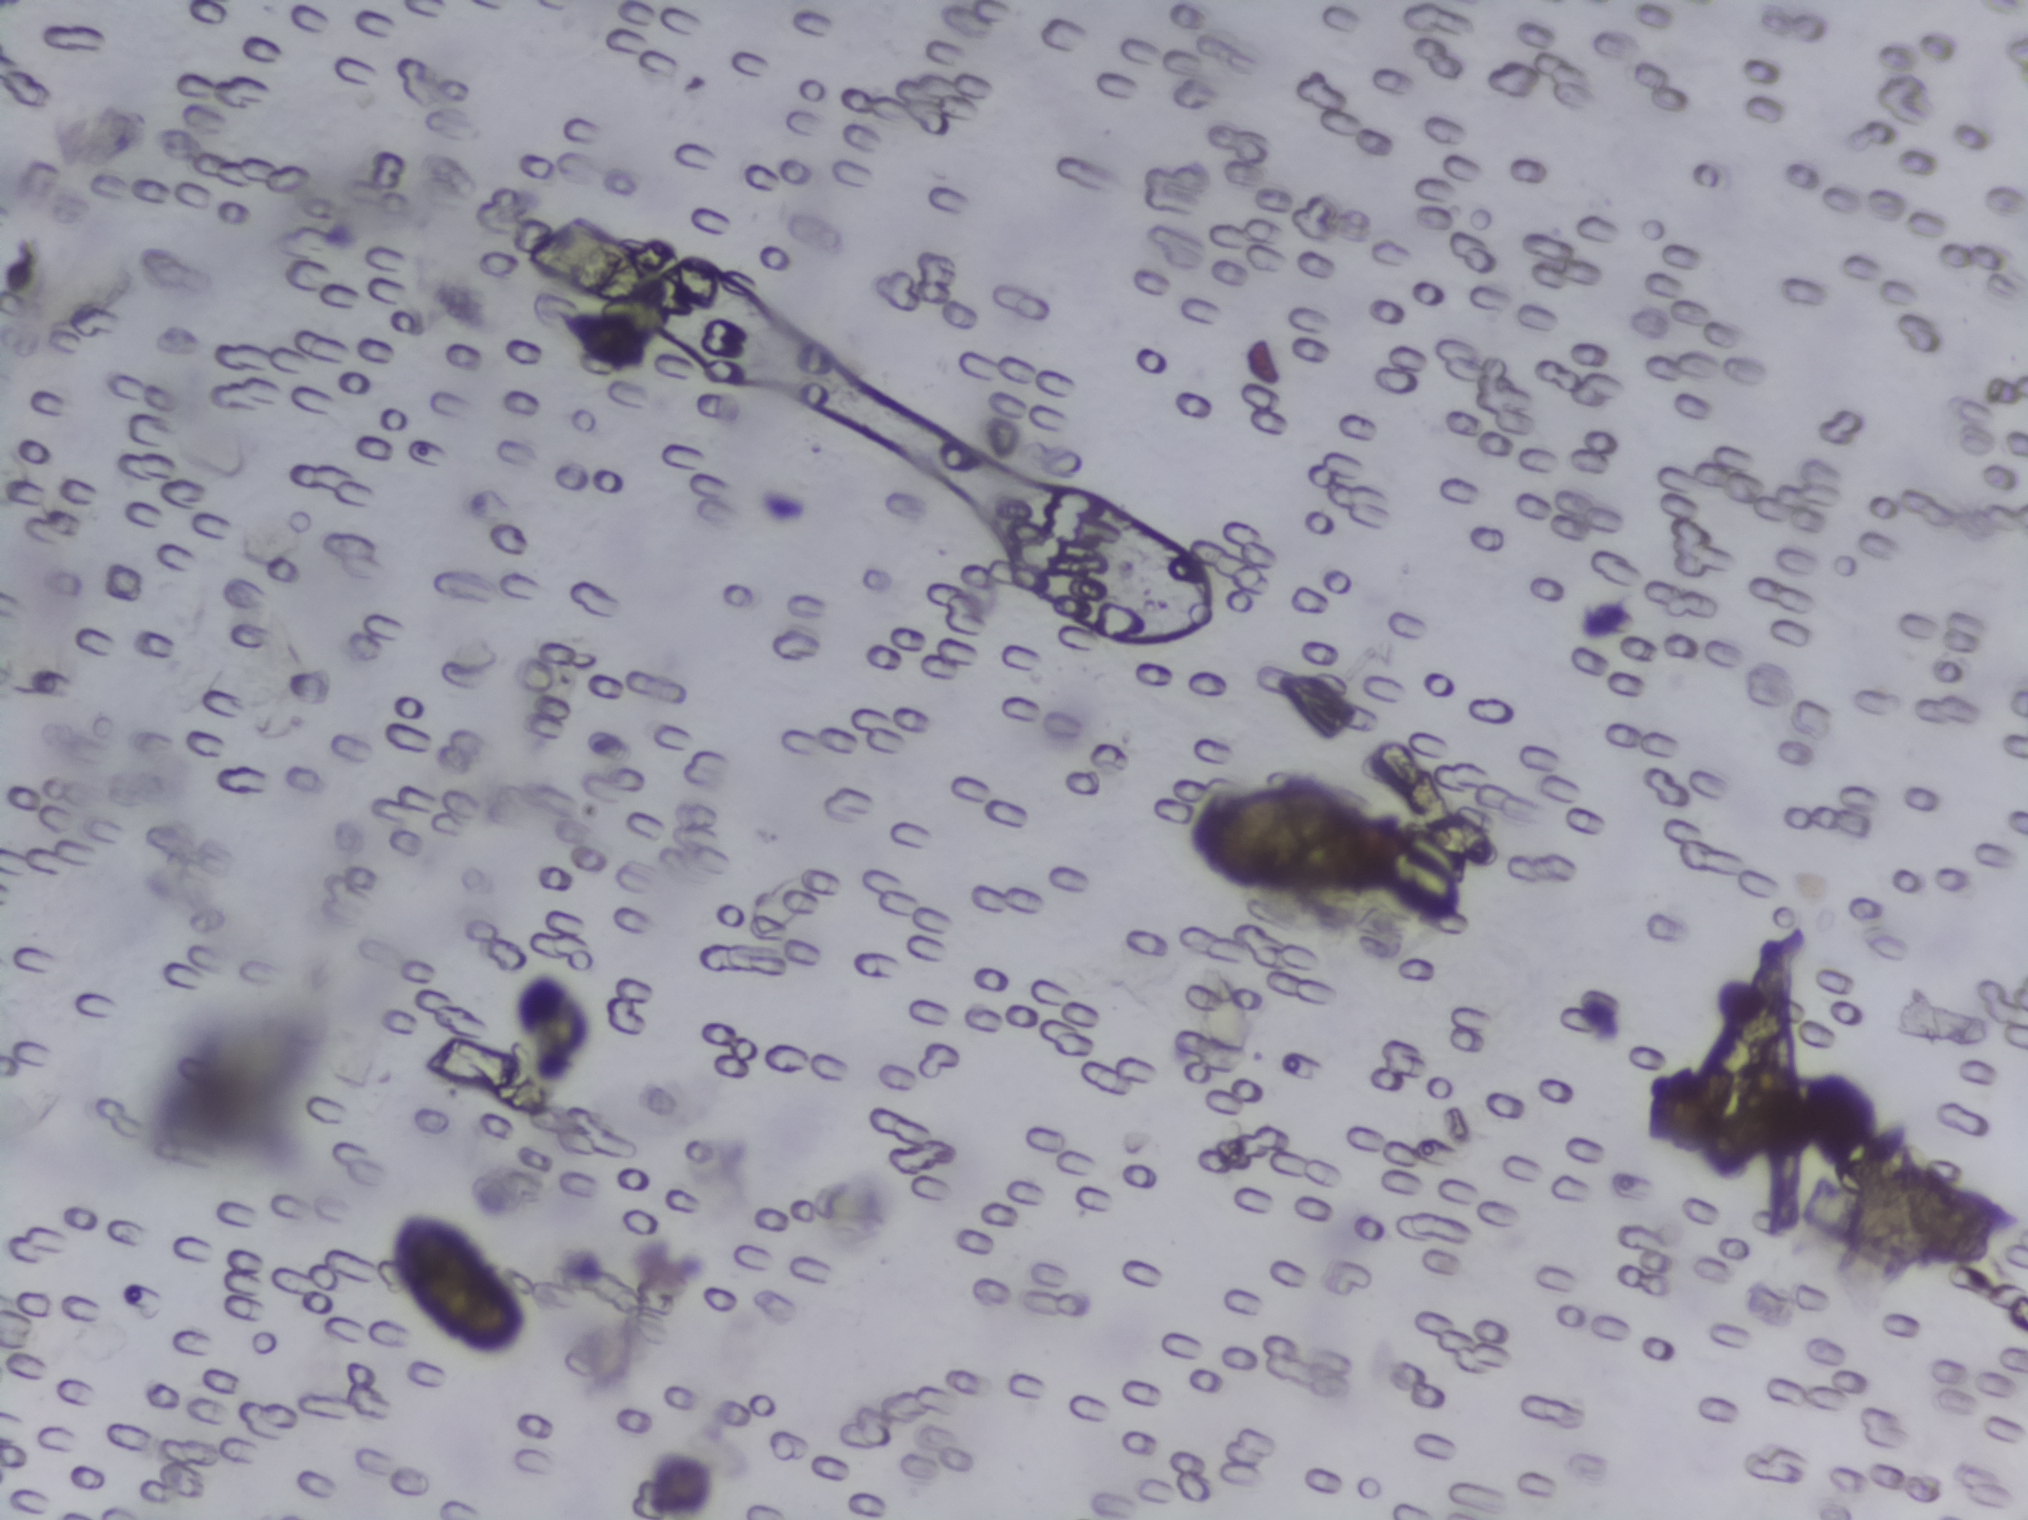
Urine filtration membrane under a 4× objective, photographed by an automated digital microscope. Field of view: about 1.5 mm wide and 1.1 mm high.
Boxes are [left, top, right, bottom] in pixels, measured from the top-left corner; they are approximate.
Findings: two areas outlined as Schistosoma eggs. Locations: [388, 1211, 531, 1361]; [1348, 804, 1464, 917]. About 0.7% of the image's pixels are marked (the marked pixels themselves, not the boxes around them). Eggs that touch can end up inside the same outlined area.